Microscope photograph (4× objective) of a membrane that a urine sample was filtered through.
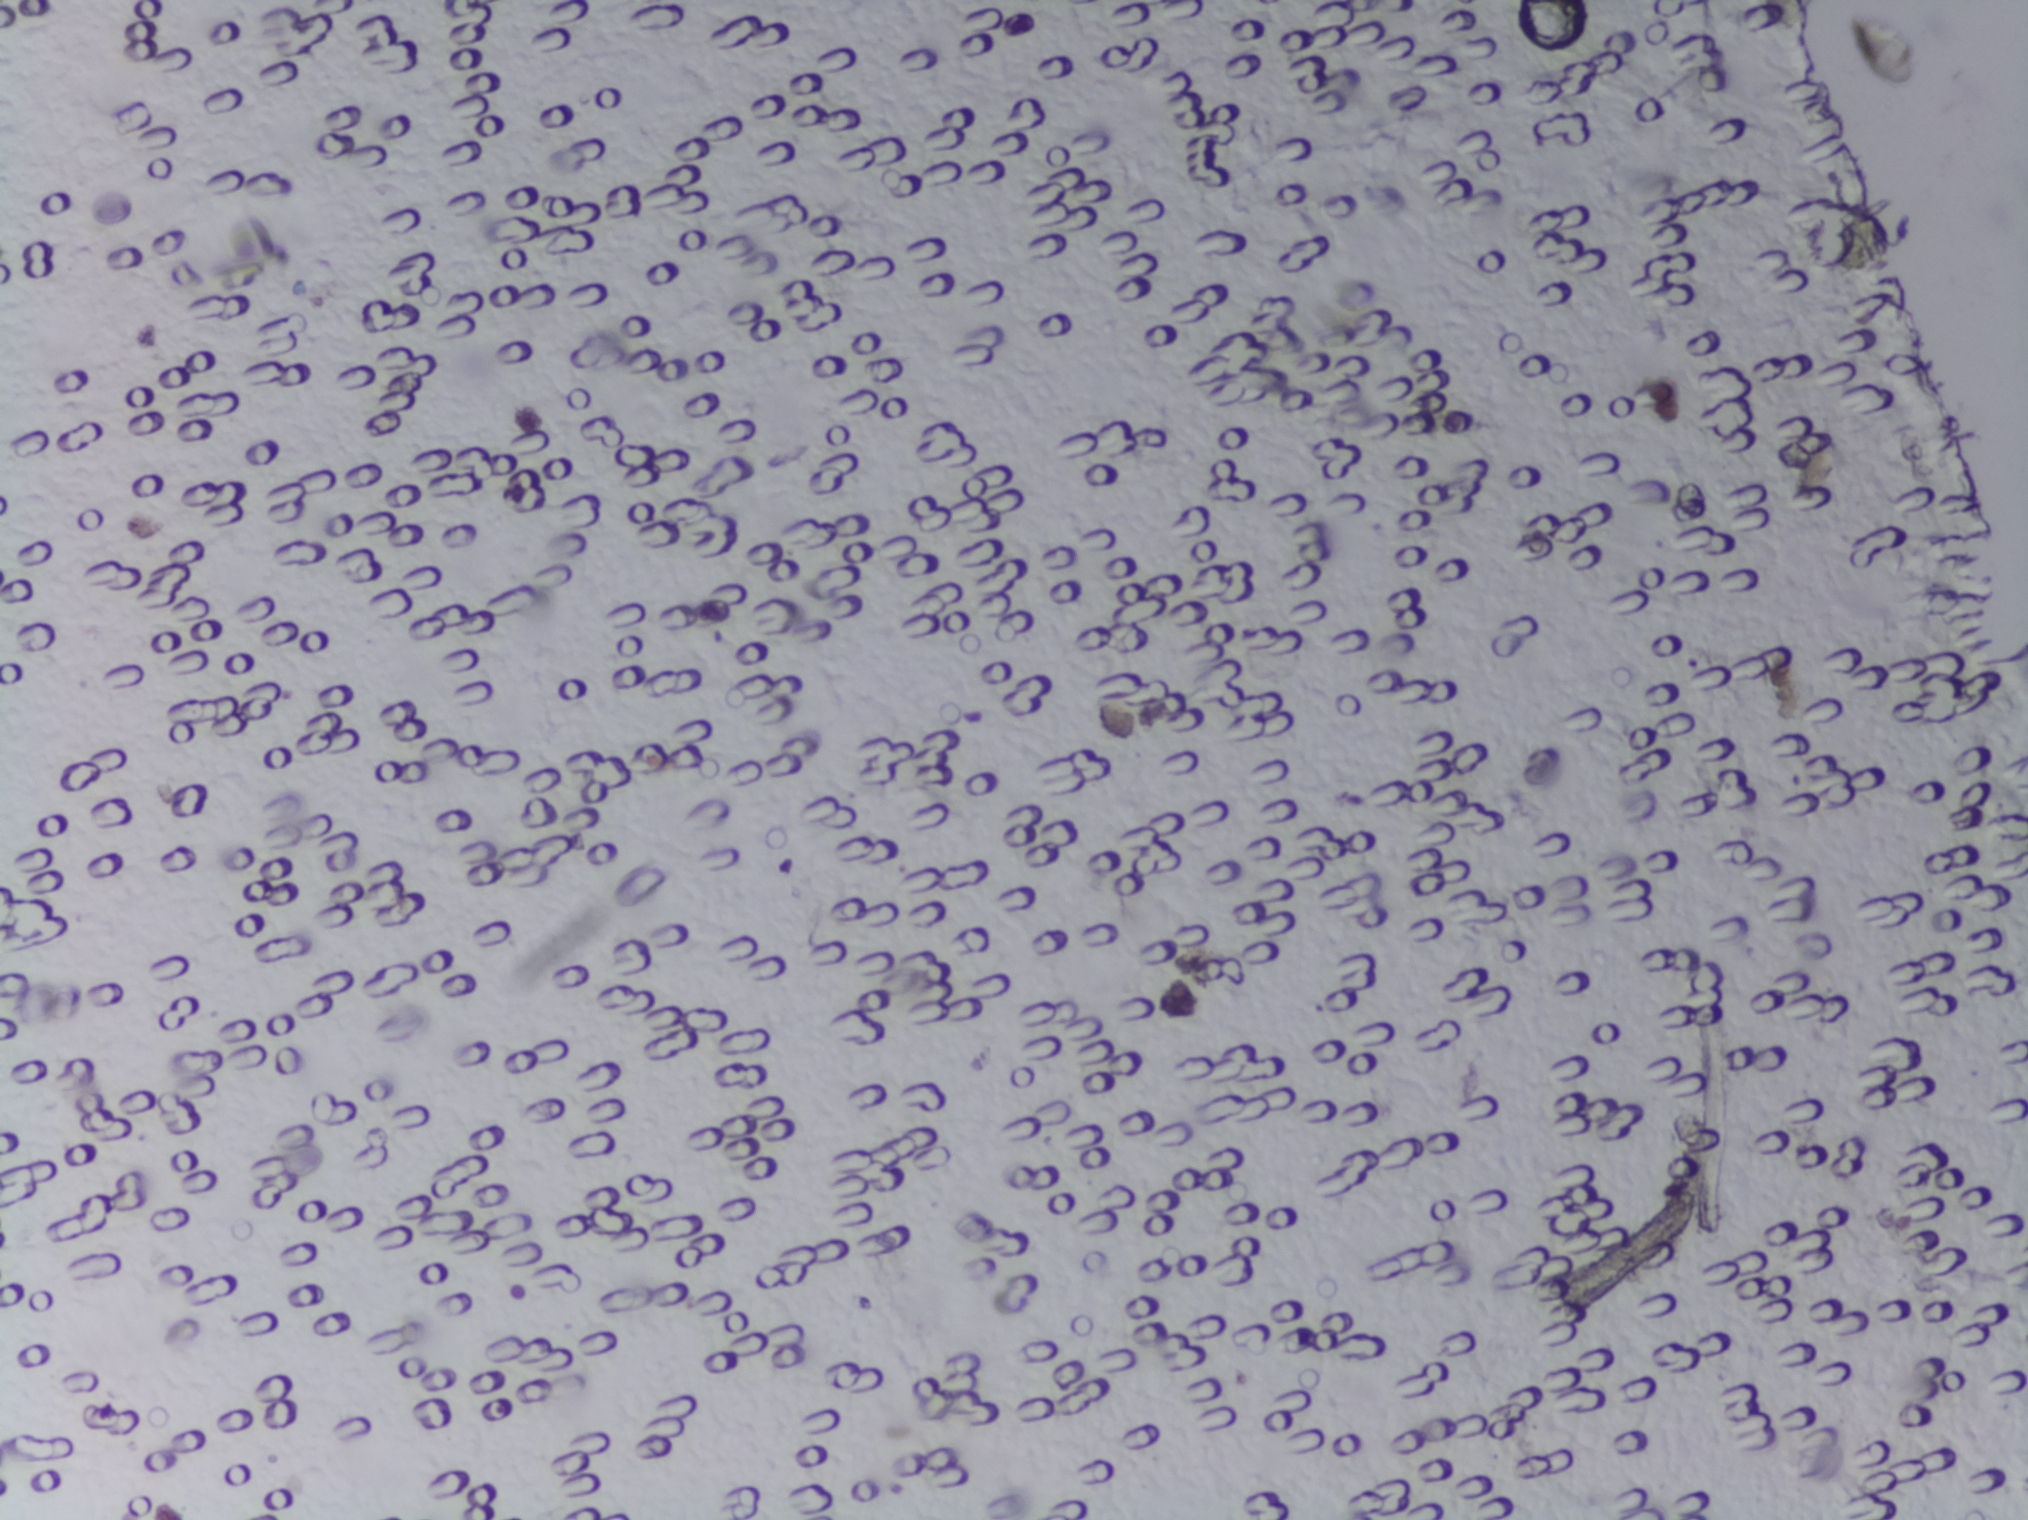
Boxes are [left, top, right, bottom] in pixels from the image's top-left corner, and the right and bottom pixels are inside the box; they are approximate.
The expert annotation outlines no Schistosoma egg in this image.